Microscope photograph (4× objective) of a membrane that a urine sample was filtered through. Field of view: about 1.5 mm wide and 1.1 mm high.
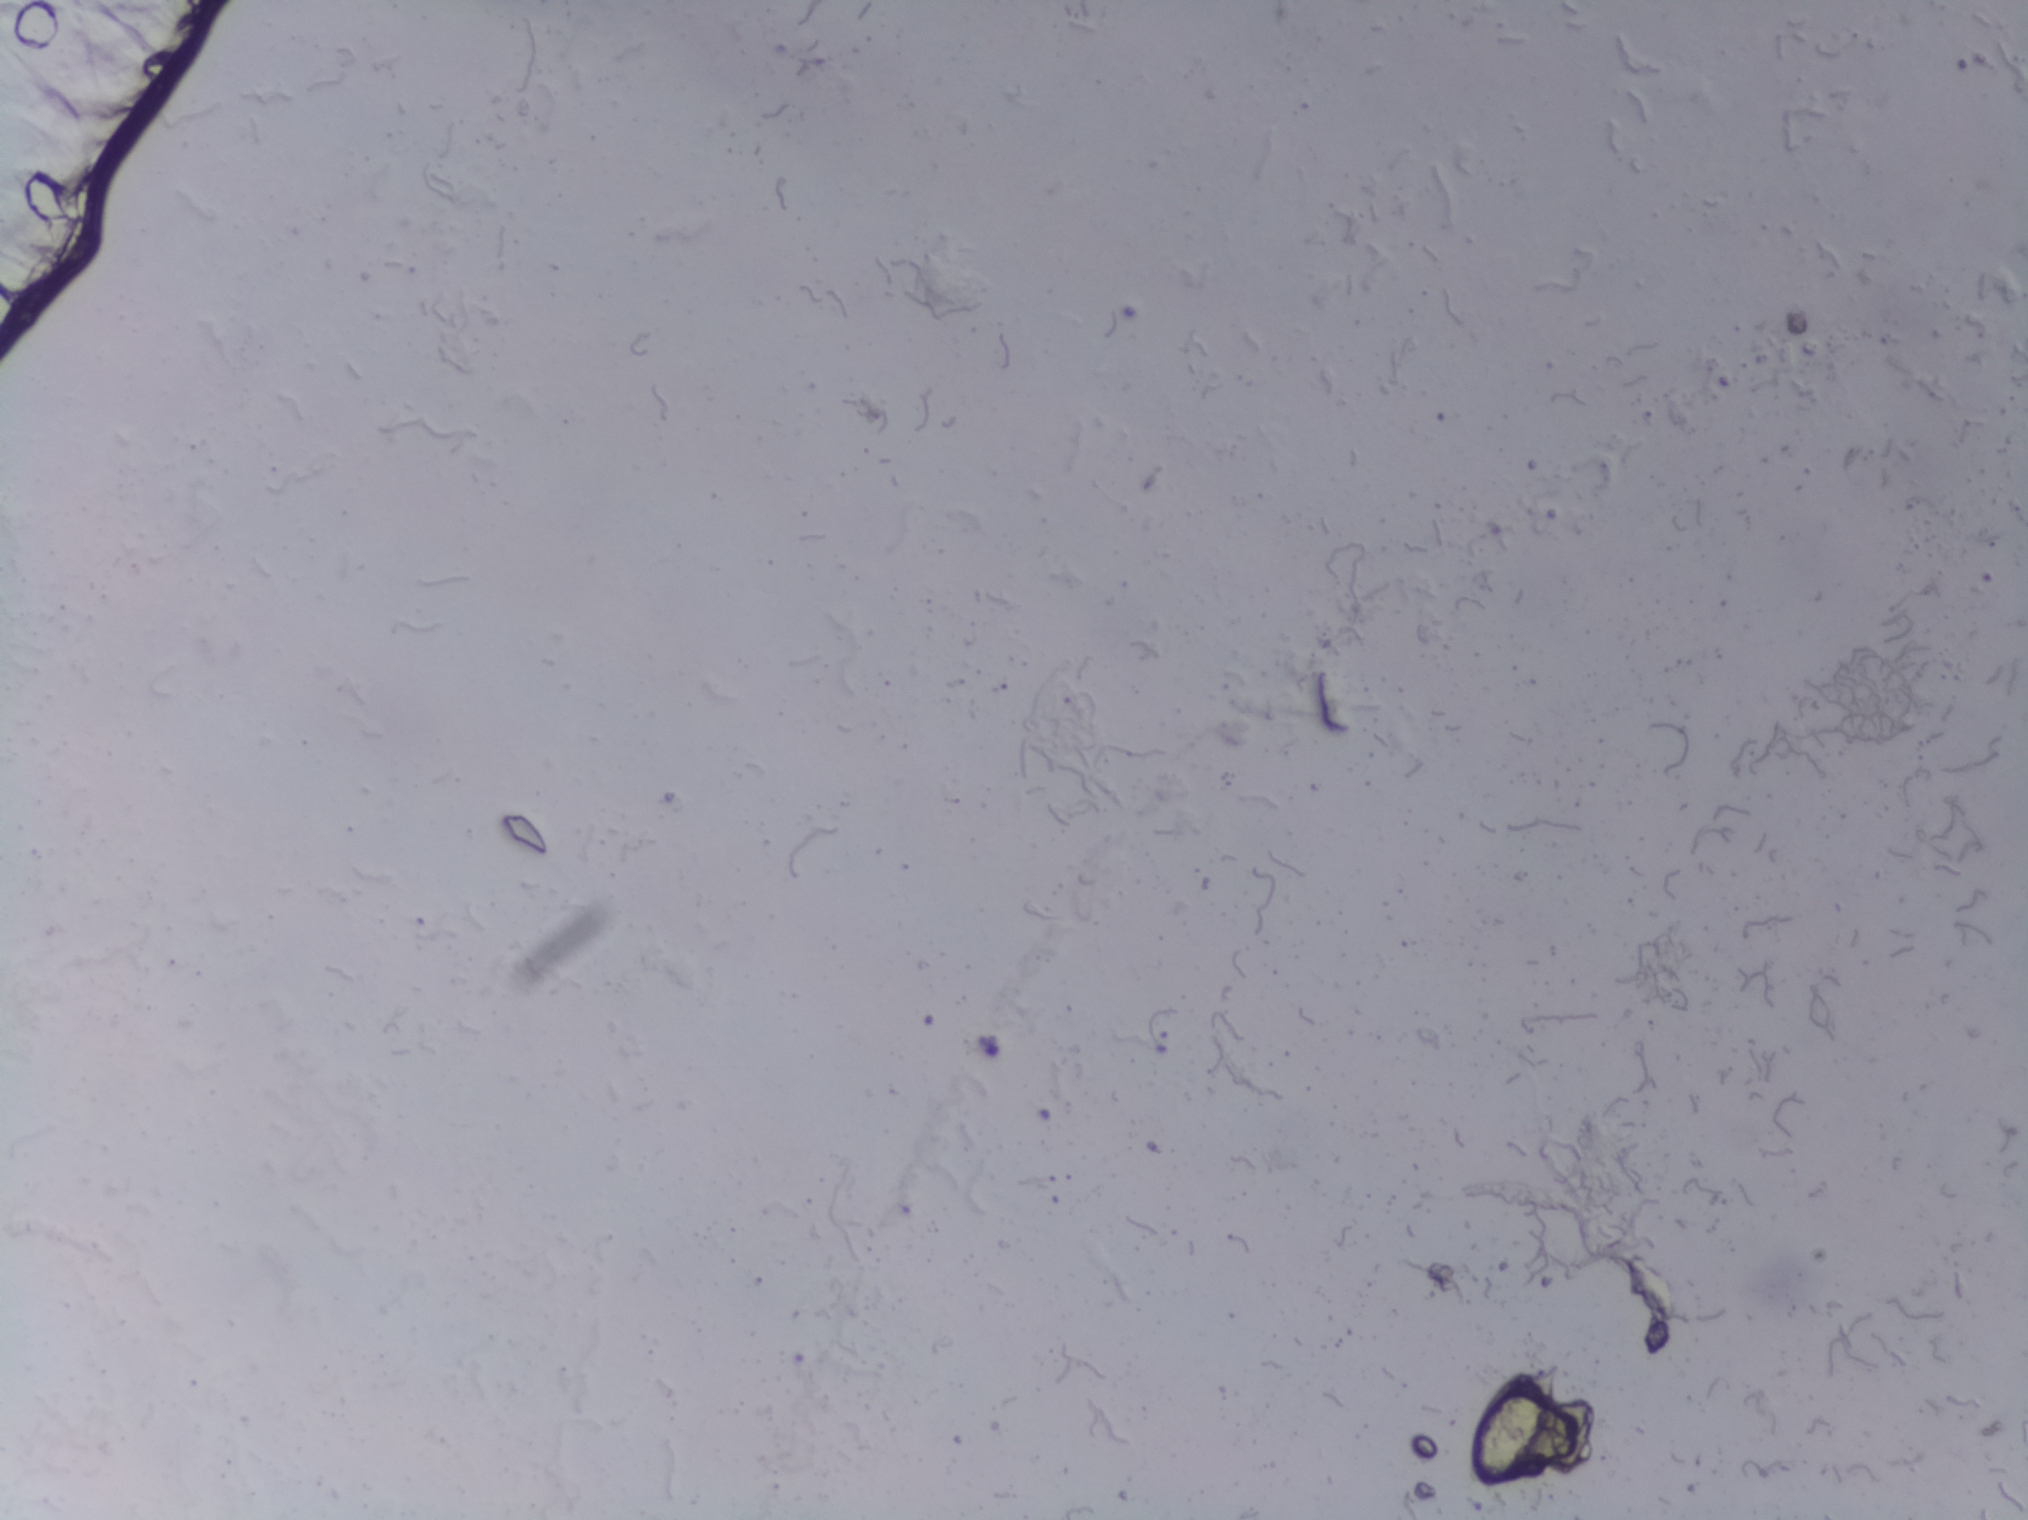
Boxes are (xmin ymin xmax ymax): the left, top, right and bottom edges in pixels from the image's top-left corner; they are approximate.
One area of this image is outlined as Schistosoma eggs: (xmin=1462 ymin=1359 xmax=1567 ymax=1496). About 0.3% of the image's pixels are marked (the marked pixels themselves, not the box around them). An outlined area can hold more than one egg.